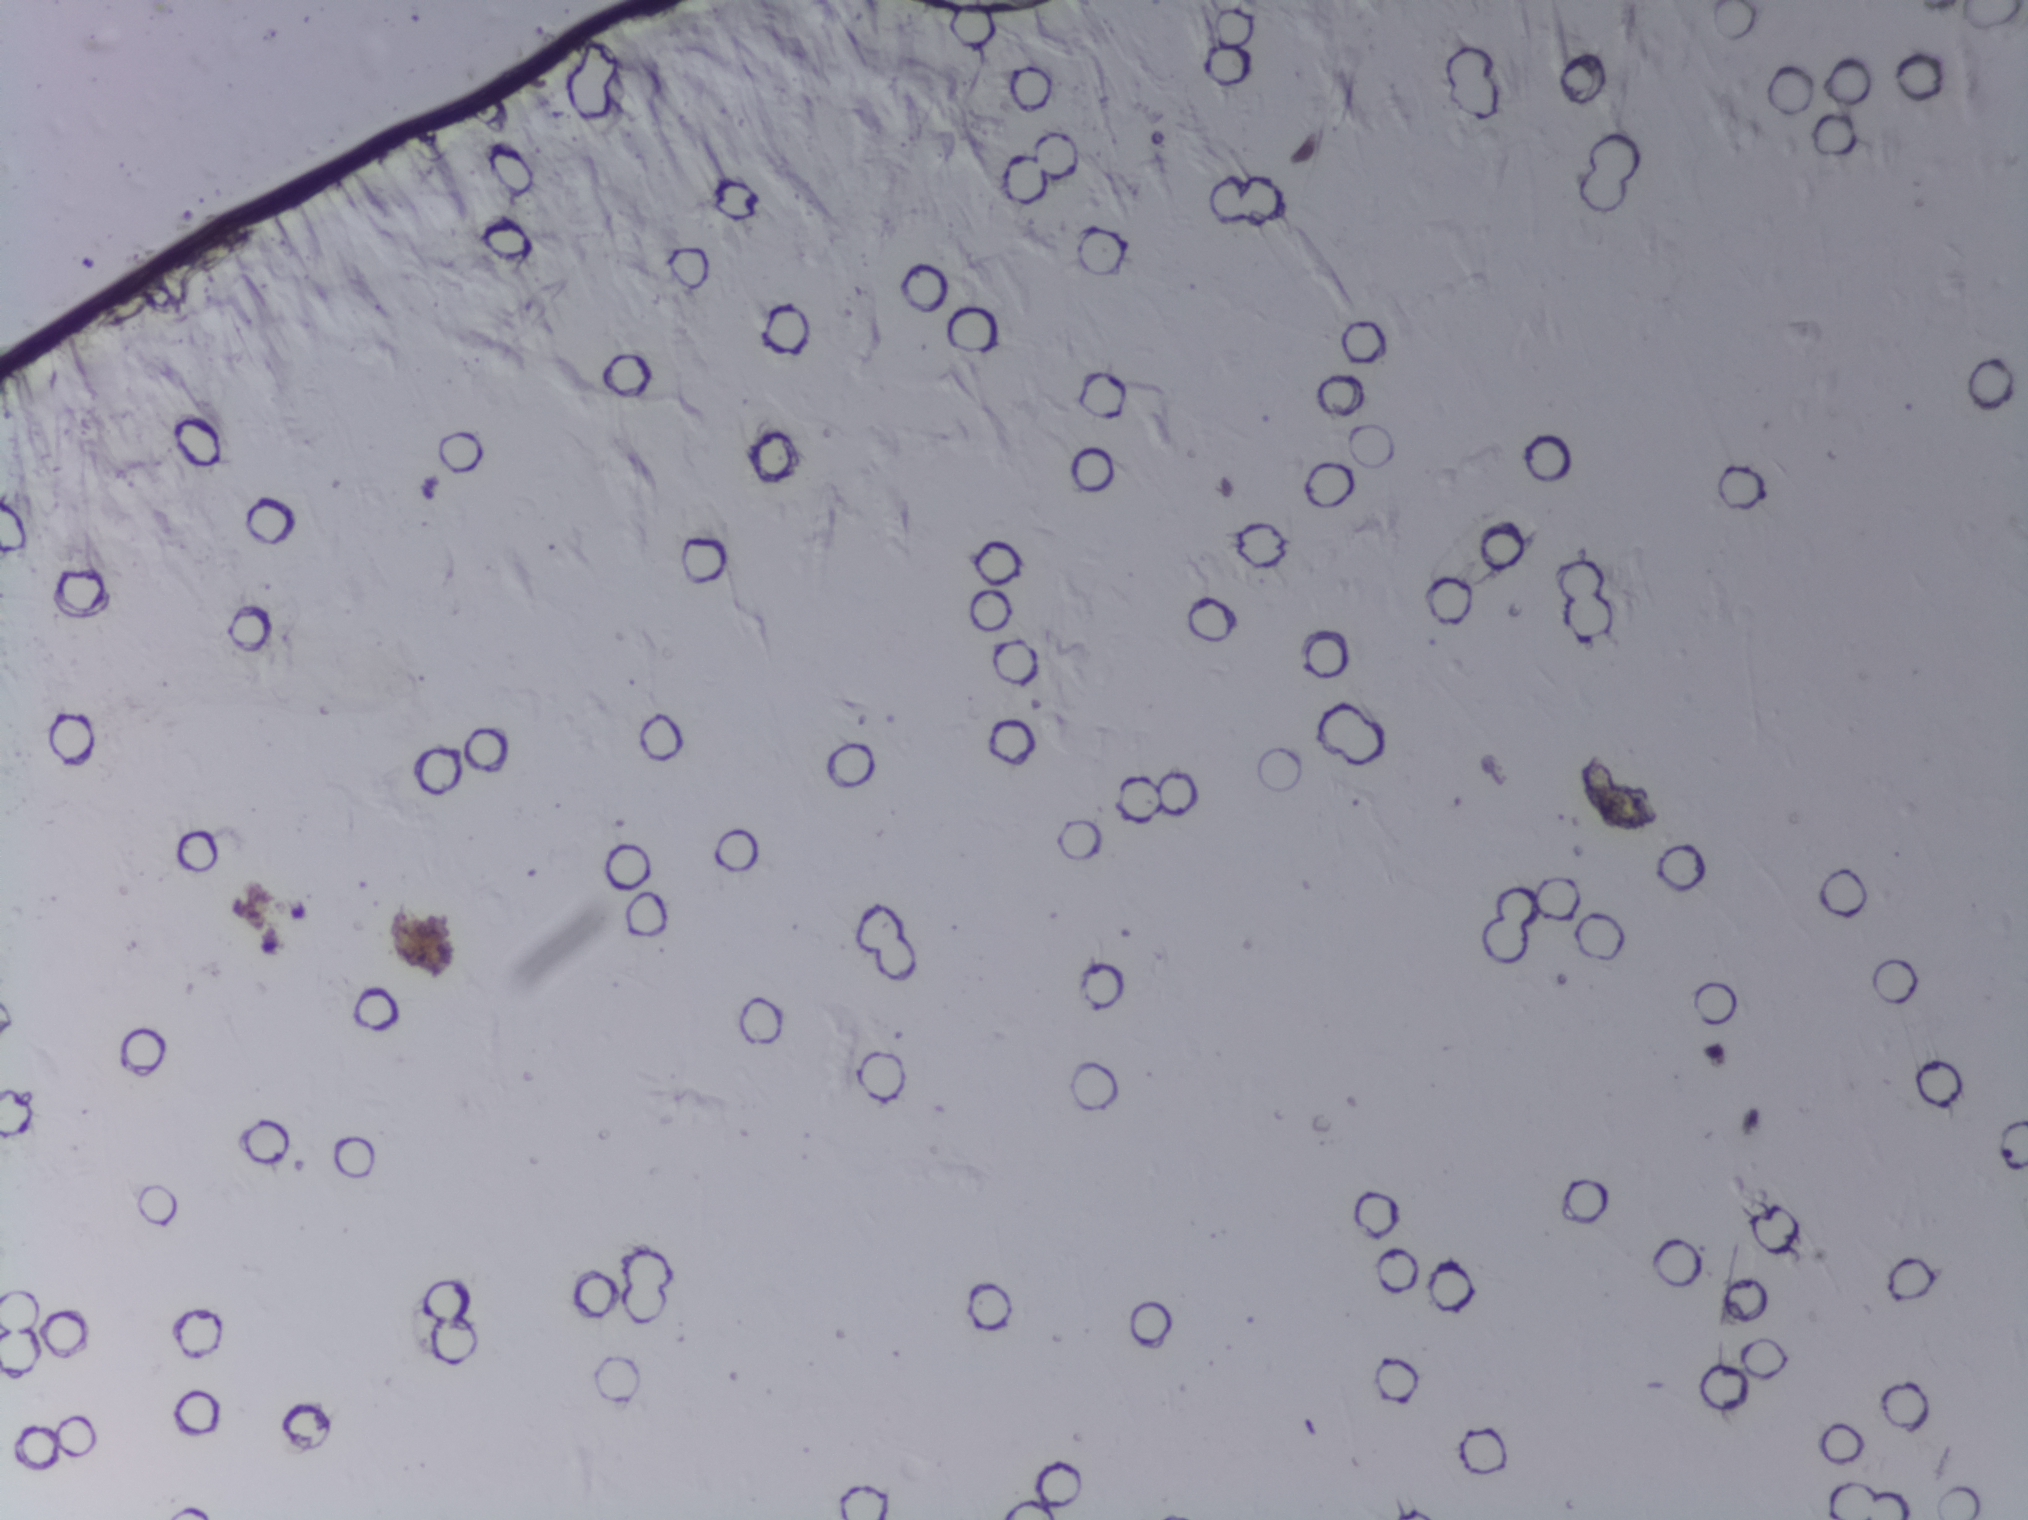
One field of view of a urine filter membrane, 4× objective, 2028 × 1520 pixels. The image covers about 1.5 × 1.1 mm of the membrane.
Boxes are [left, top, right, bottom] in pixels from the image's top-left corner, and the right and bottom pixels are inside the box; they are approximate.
No area of this image was outlined as a Schistosoma egg.